One field of view of a urine filter membrane, 4× objective, 2028 × 1520 pixels.
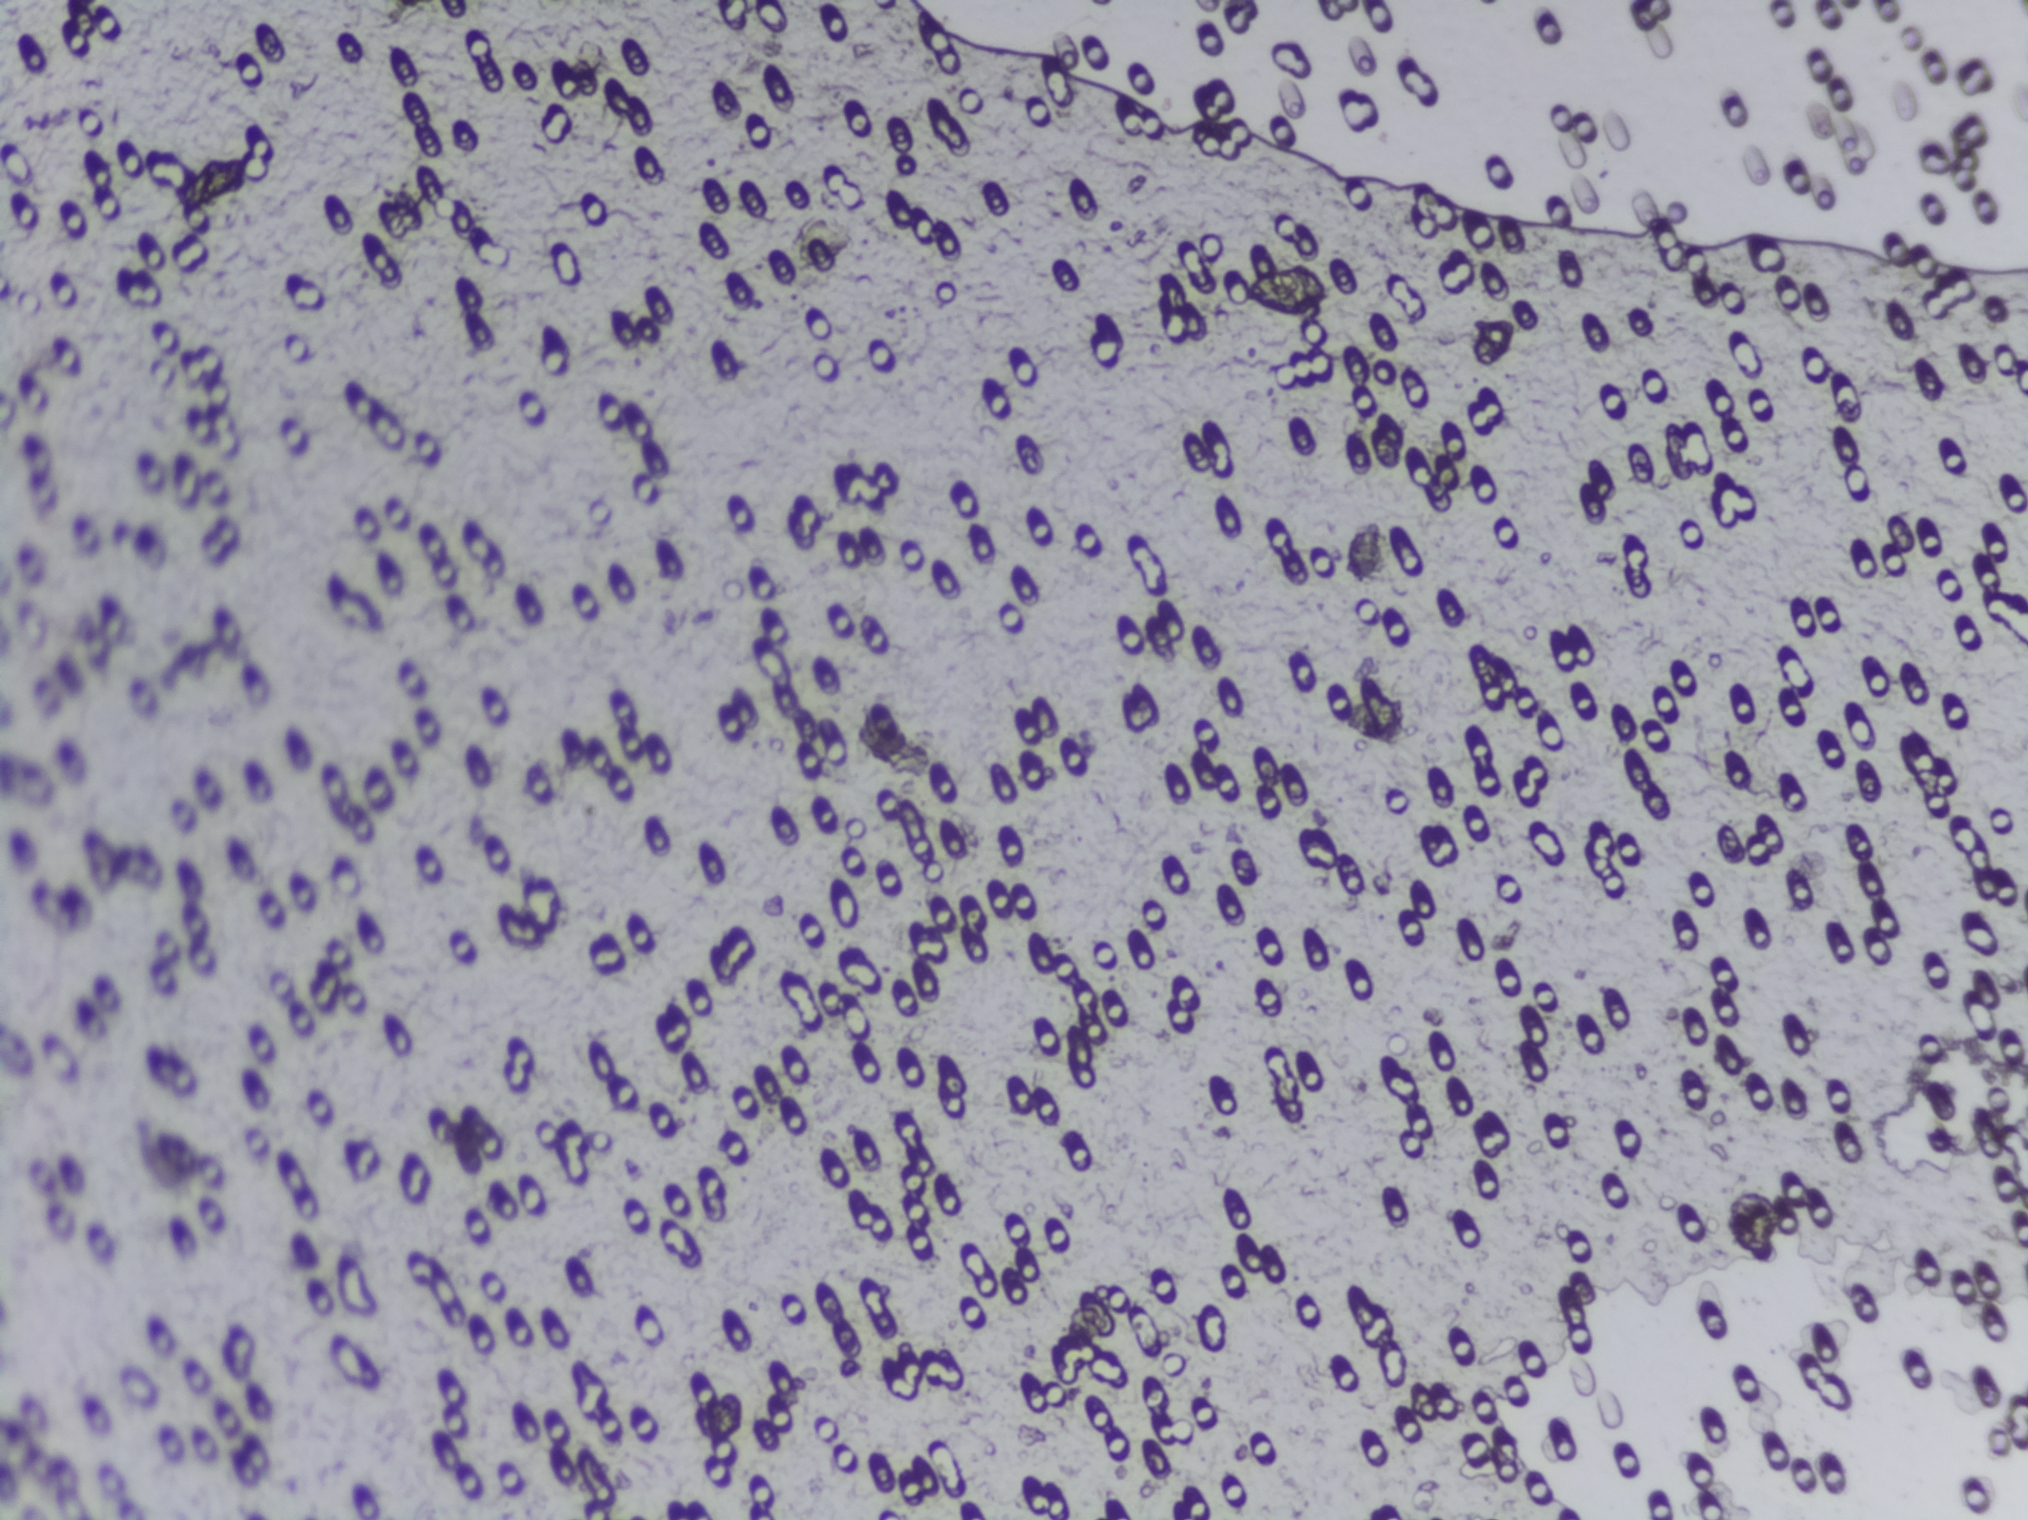
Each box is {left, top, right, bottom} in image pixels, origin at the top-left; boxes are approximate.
Schistosoma eggs: none outlined.